Photograph from an automated digital microscope: urine filter membrane, 4× objective.
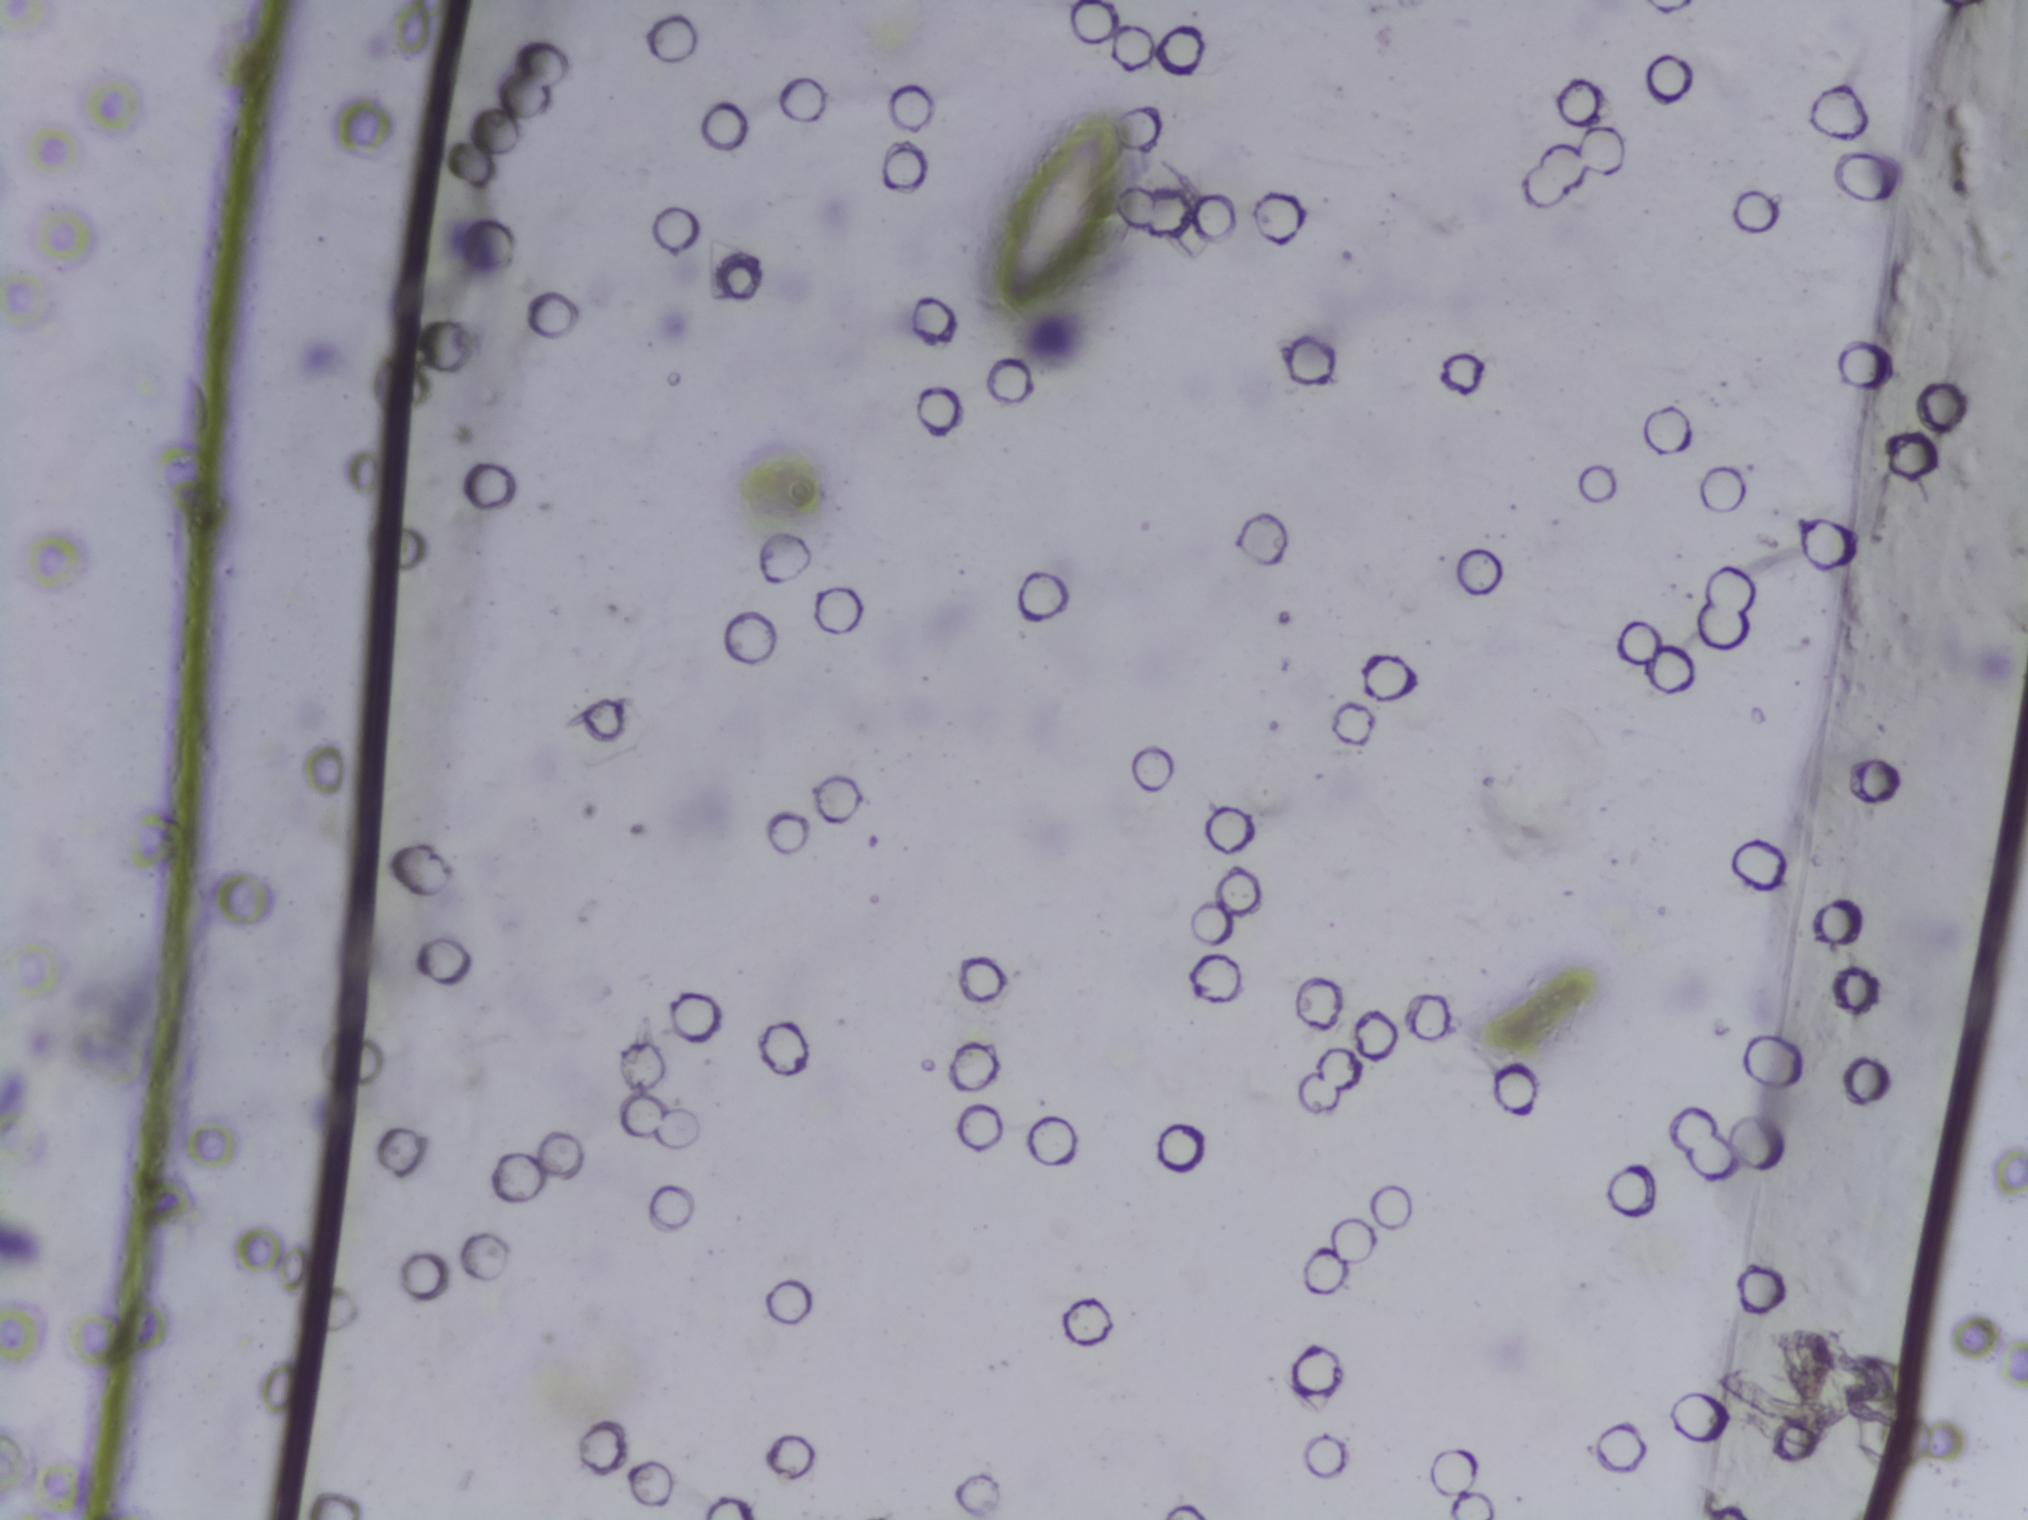
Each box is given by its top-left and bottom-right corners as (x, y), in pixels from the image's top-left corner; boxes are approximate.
The expert annotation marks no Schistosoma egg in this field of view.